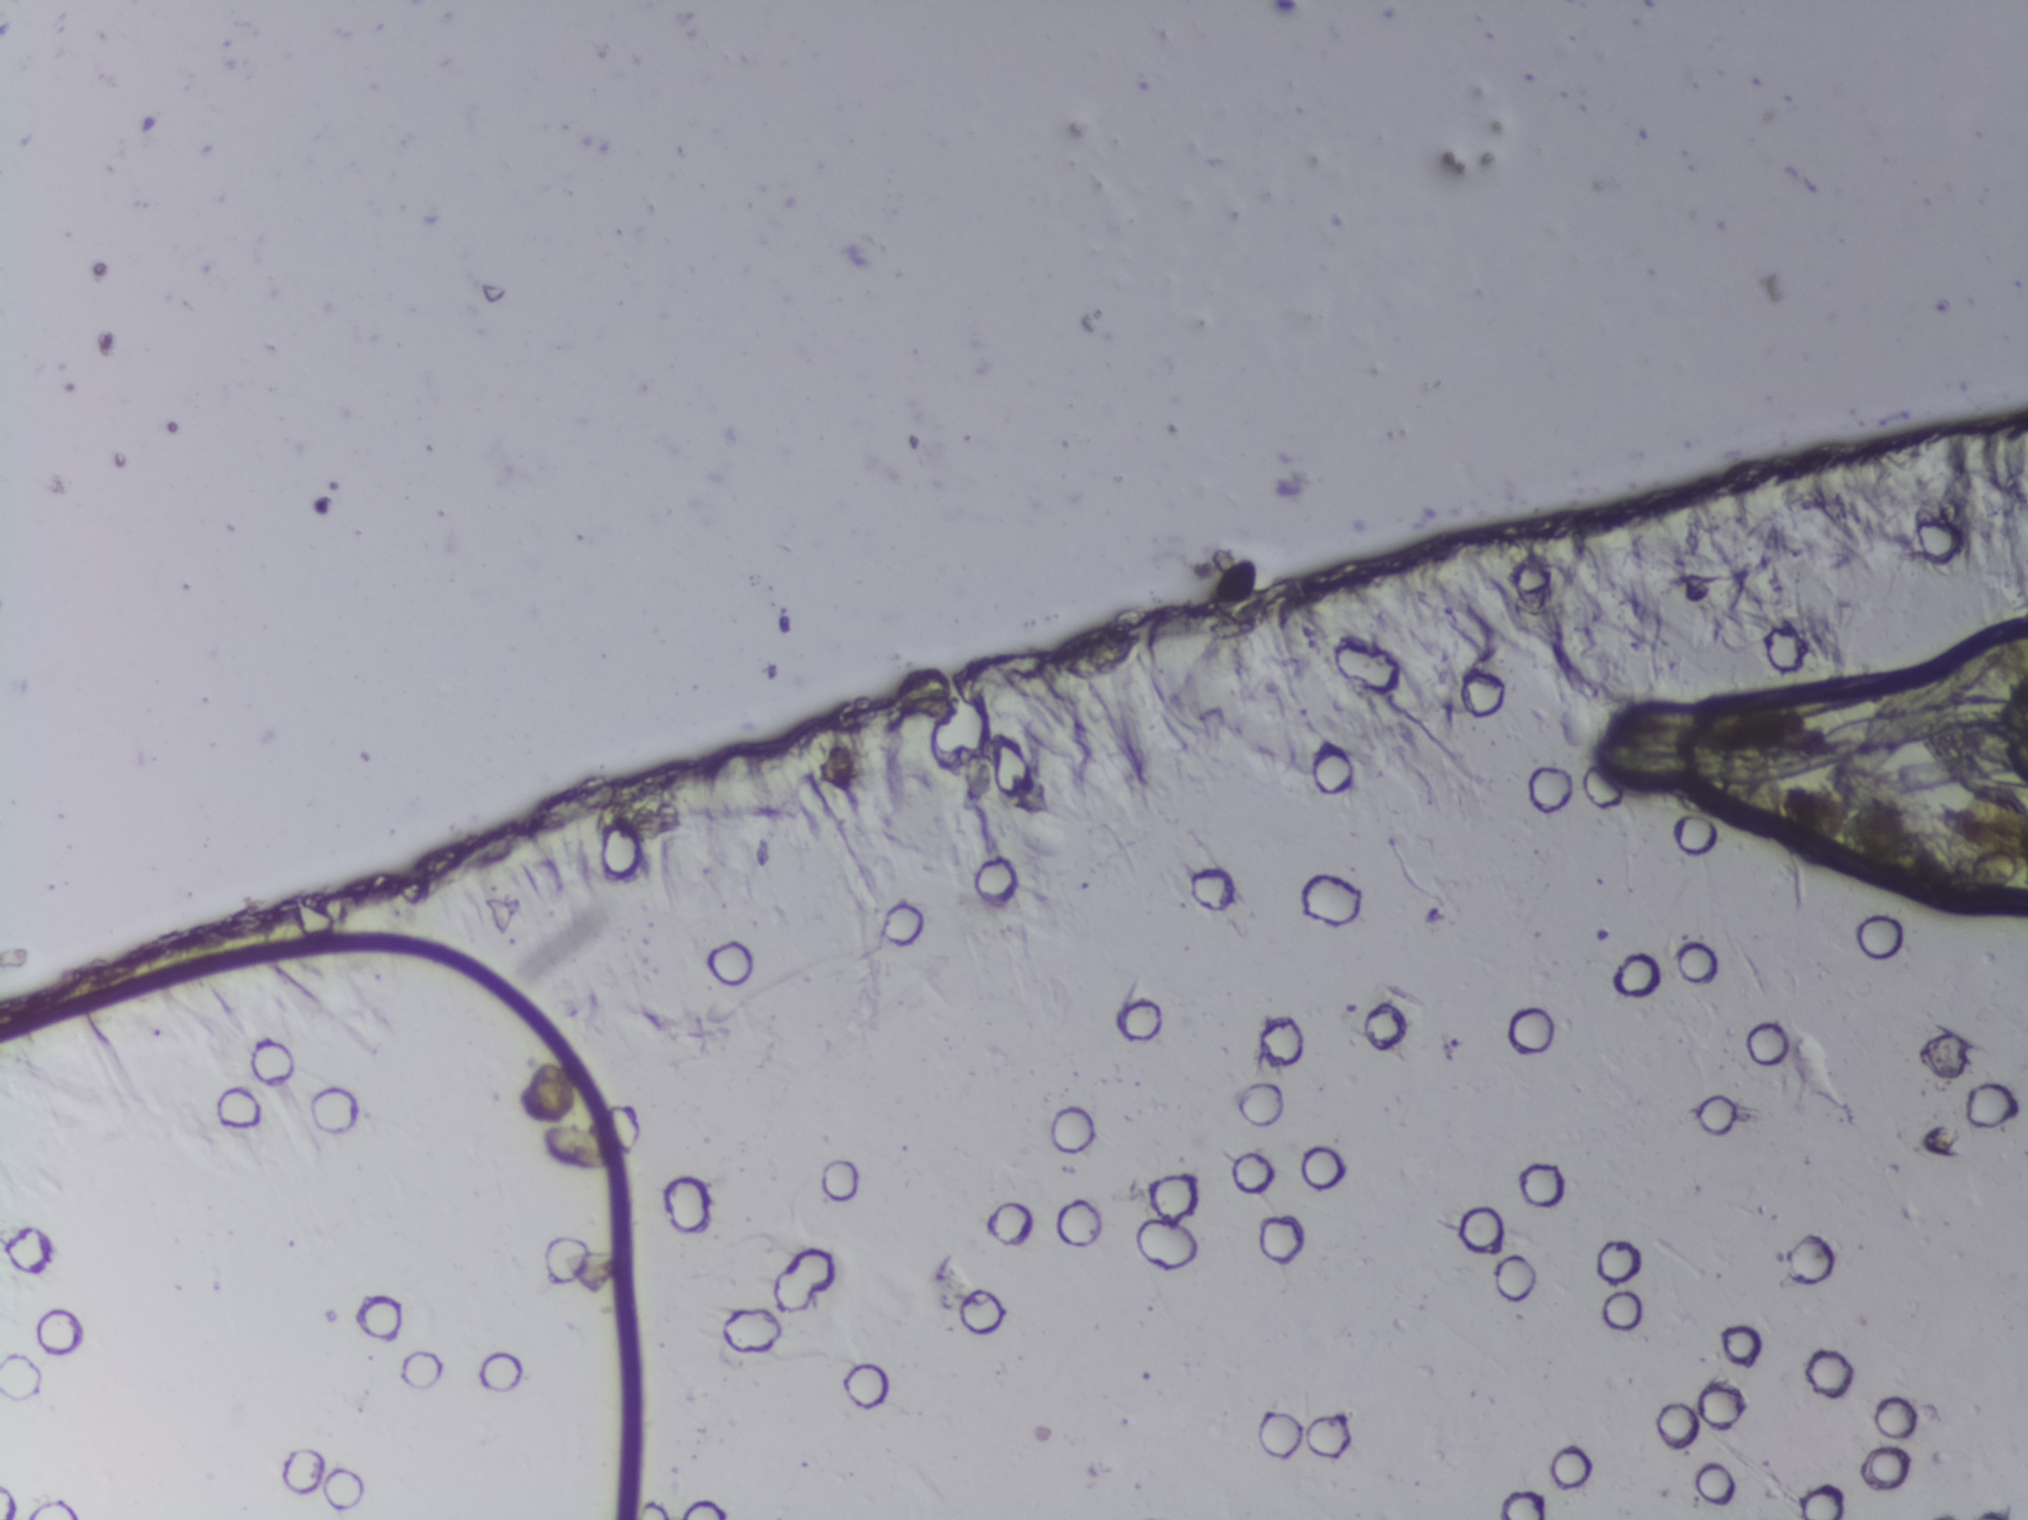
Photograph from an automated digital microscope: urine filter membrane, 4× objective. Field of view: about 1.5 mm wide and 1.1 mm high.
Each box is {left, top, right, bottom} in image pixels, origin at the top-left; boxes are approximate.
The expert annotation outlines no Schistosoma egg in this image.